One field of view of a urine filter membrane, 4× objective, 2028 × 1520 pixels.
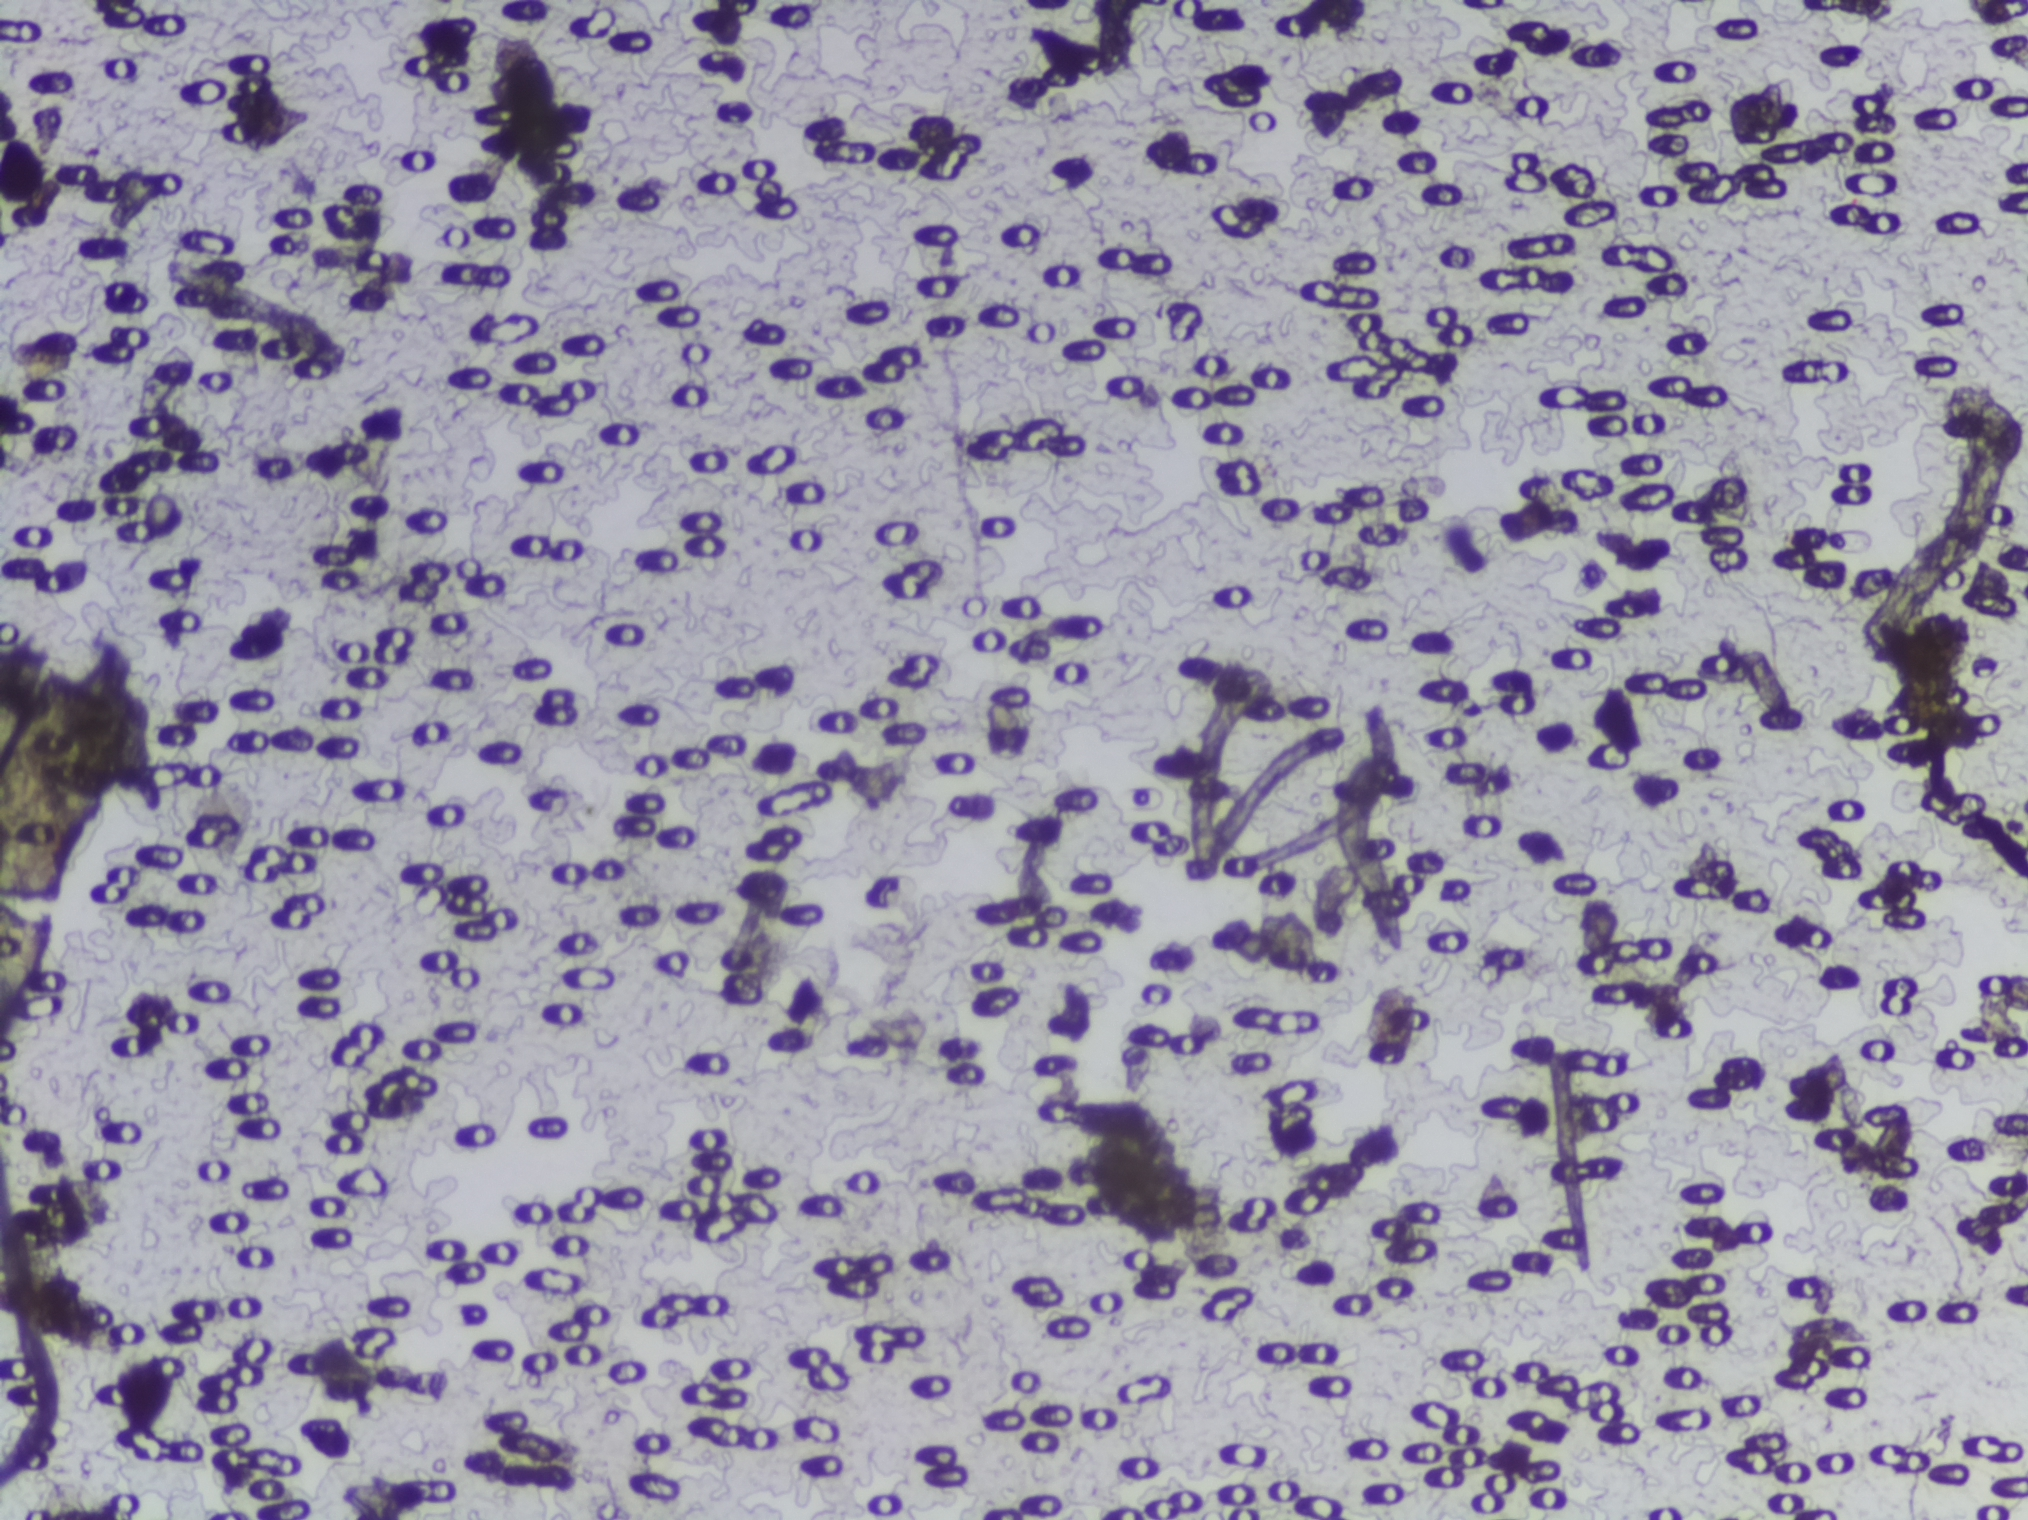
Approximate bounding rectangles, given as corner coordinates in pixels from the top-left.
Schistosoma eggs: none outlined.